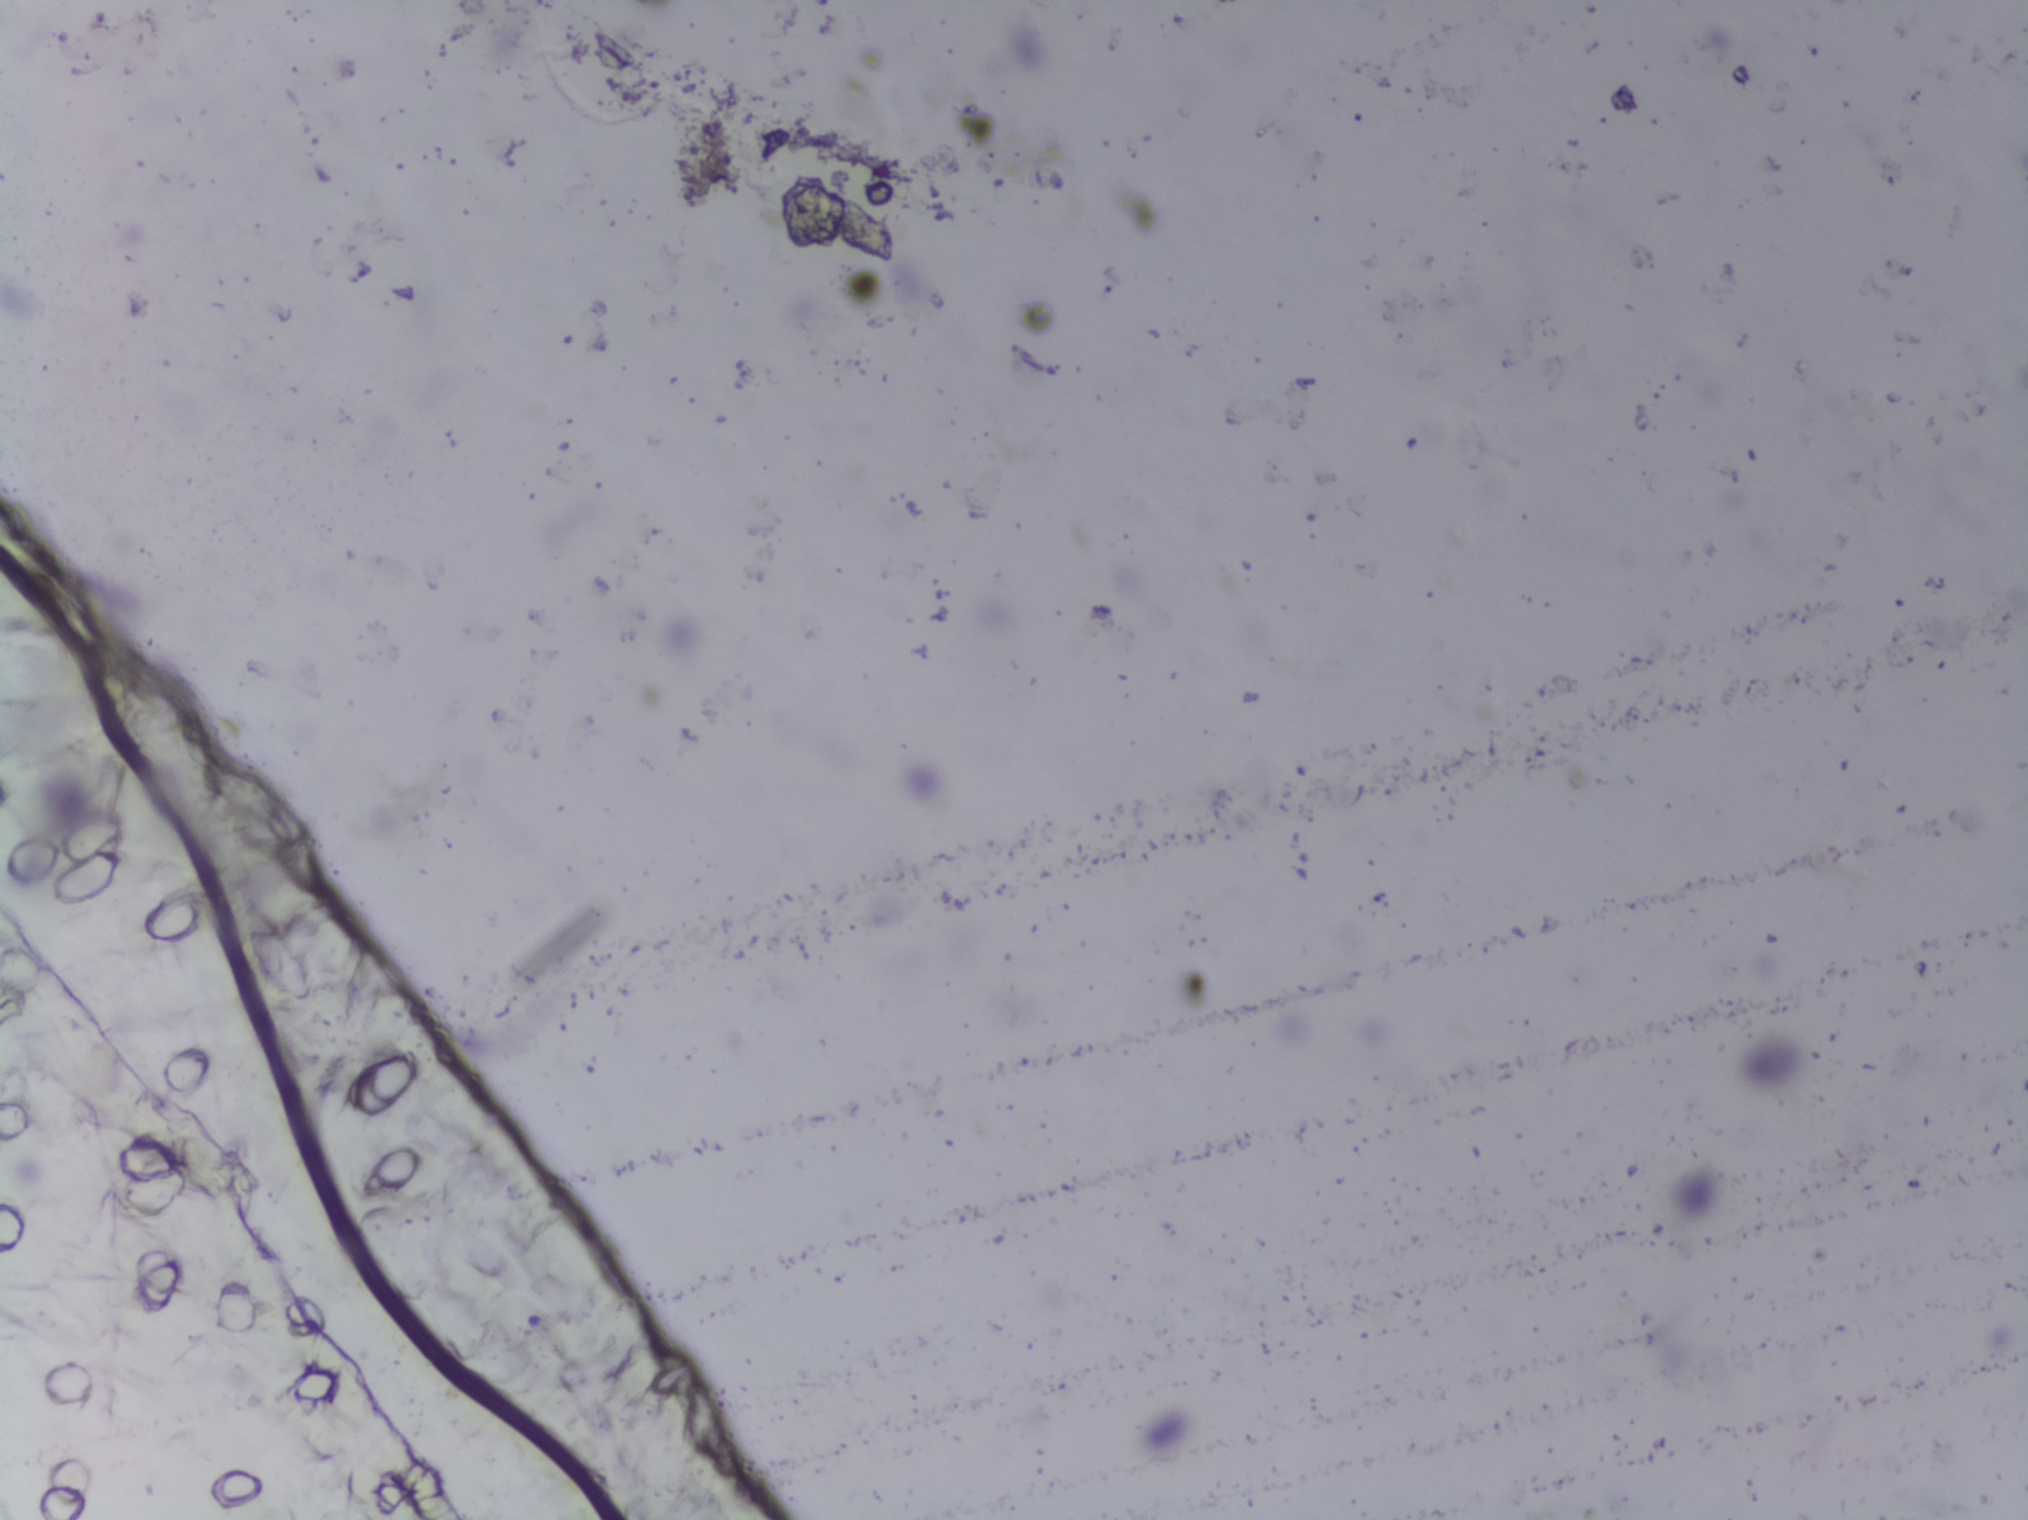
Urine filter membrane photographed through a 4× microscope objective.
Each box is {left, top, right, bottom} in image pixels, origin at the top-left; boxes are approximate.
The expert annotation outlines no Schistosoma egg in this image.